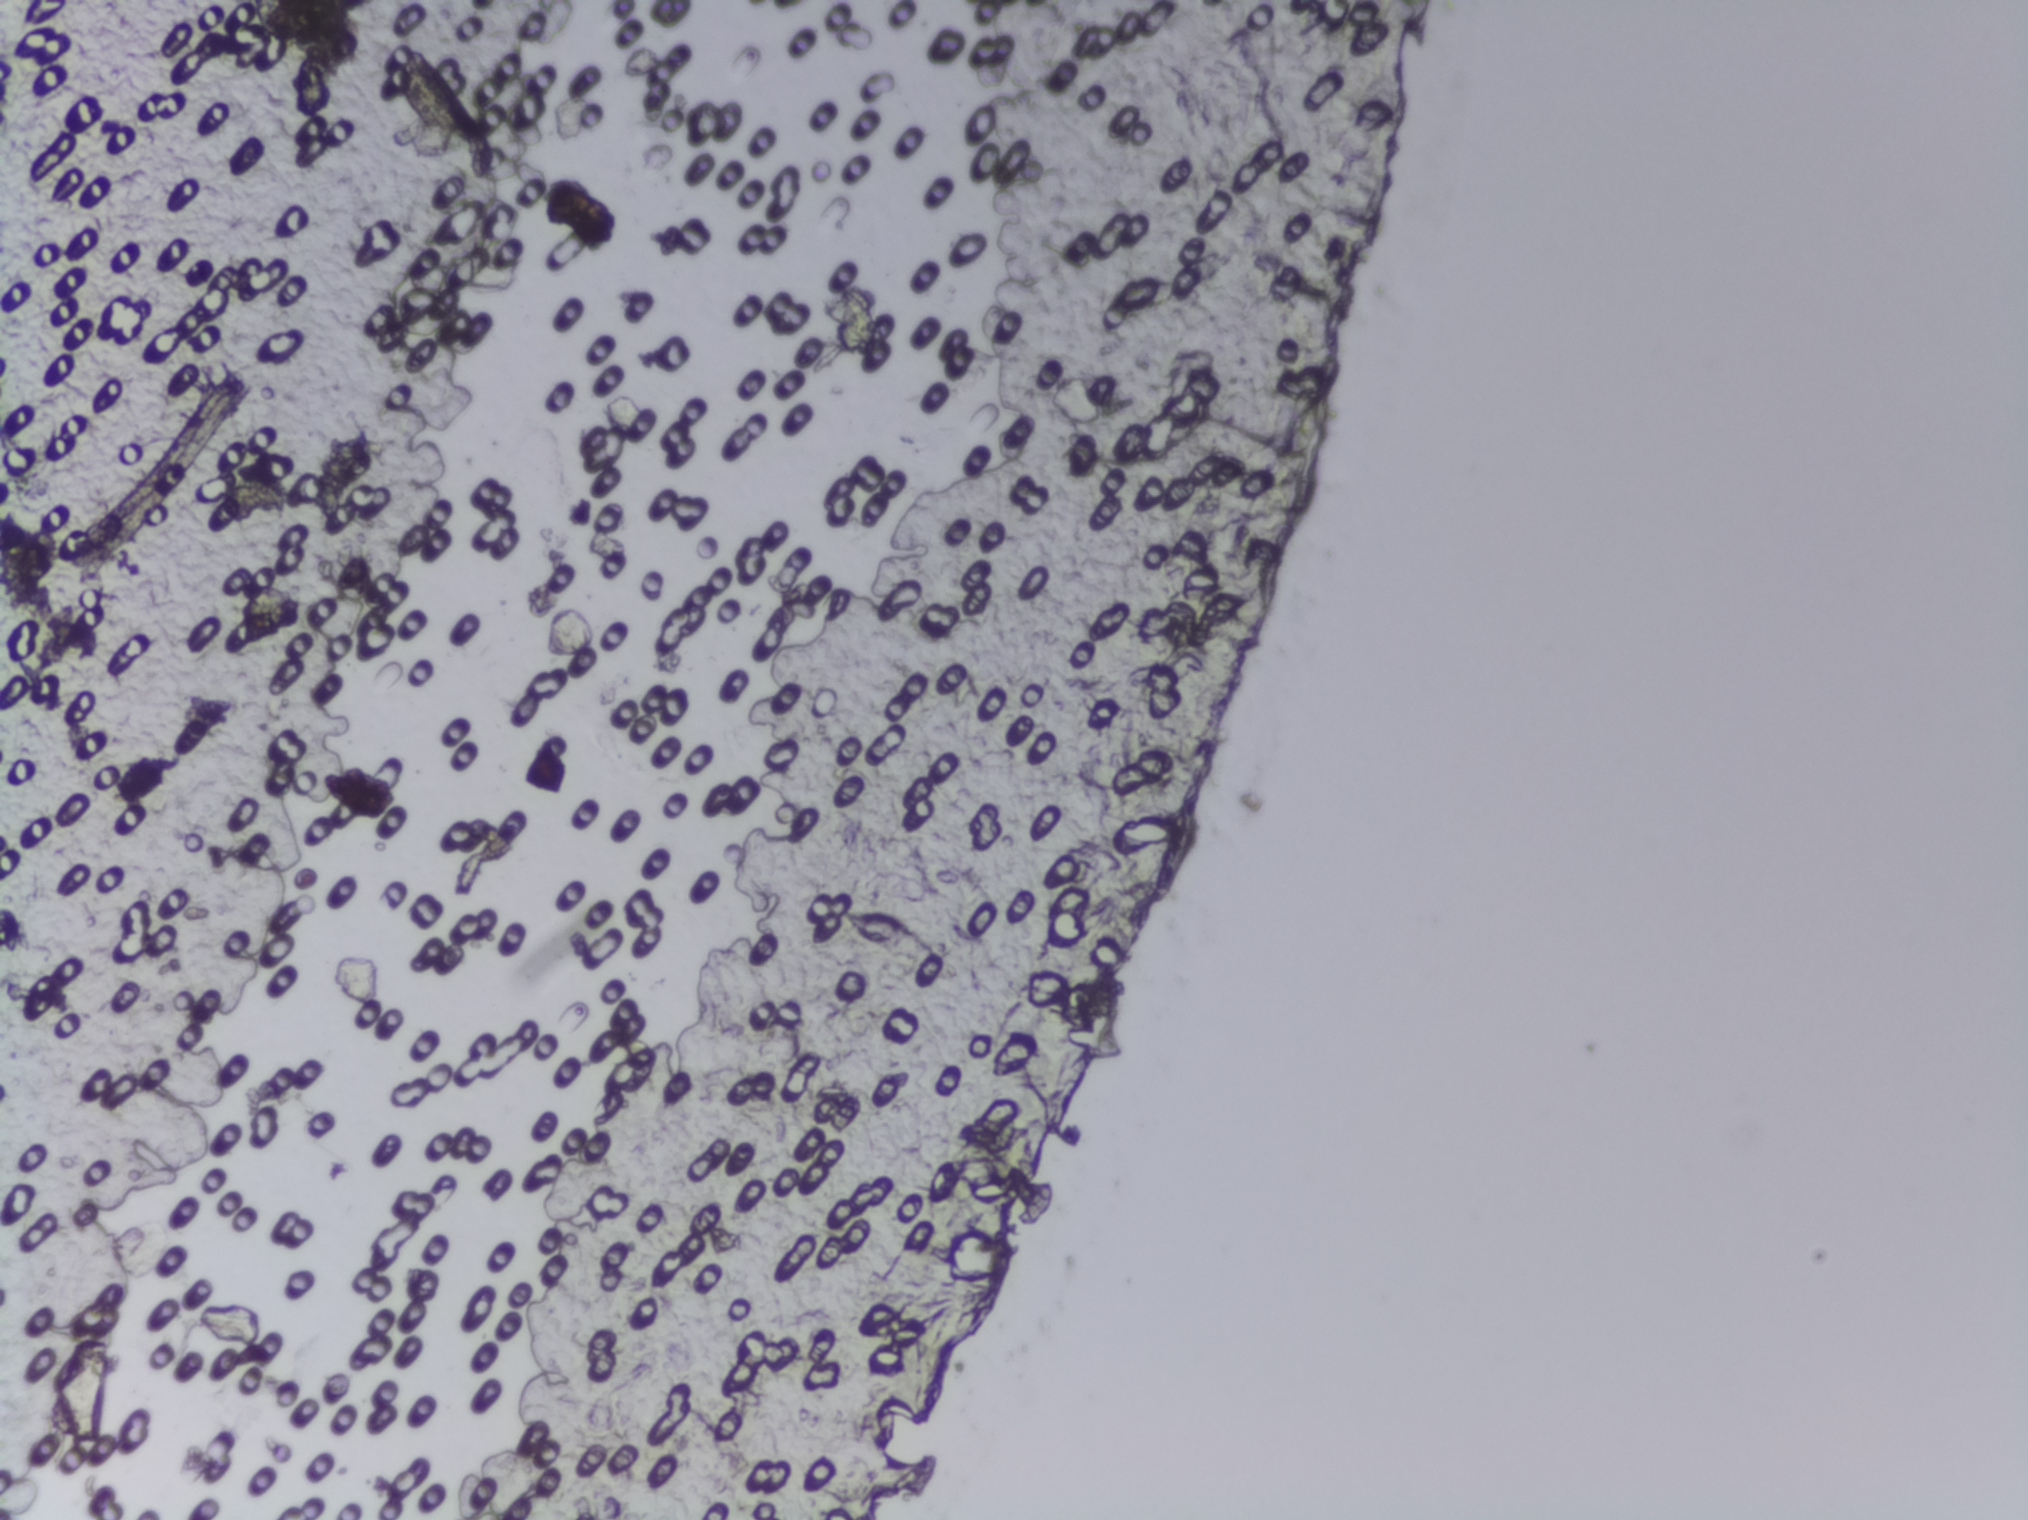
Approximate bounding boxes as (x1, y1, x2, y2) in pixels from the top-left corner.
The expert annotation outlines no Schistosoma egg in this image.
Photograph from an automated digital microscope: urine filter membrane, 4× objective. The image covers about 1.5 × 1.1 mm of the membrane.